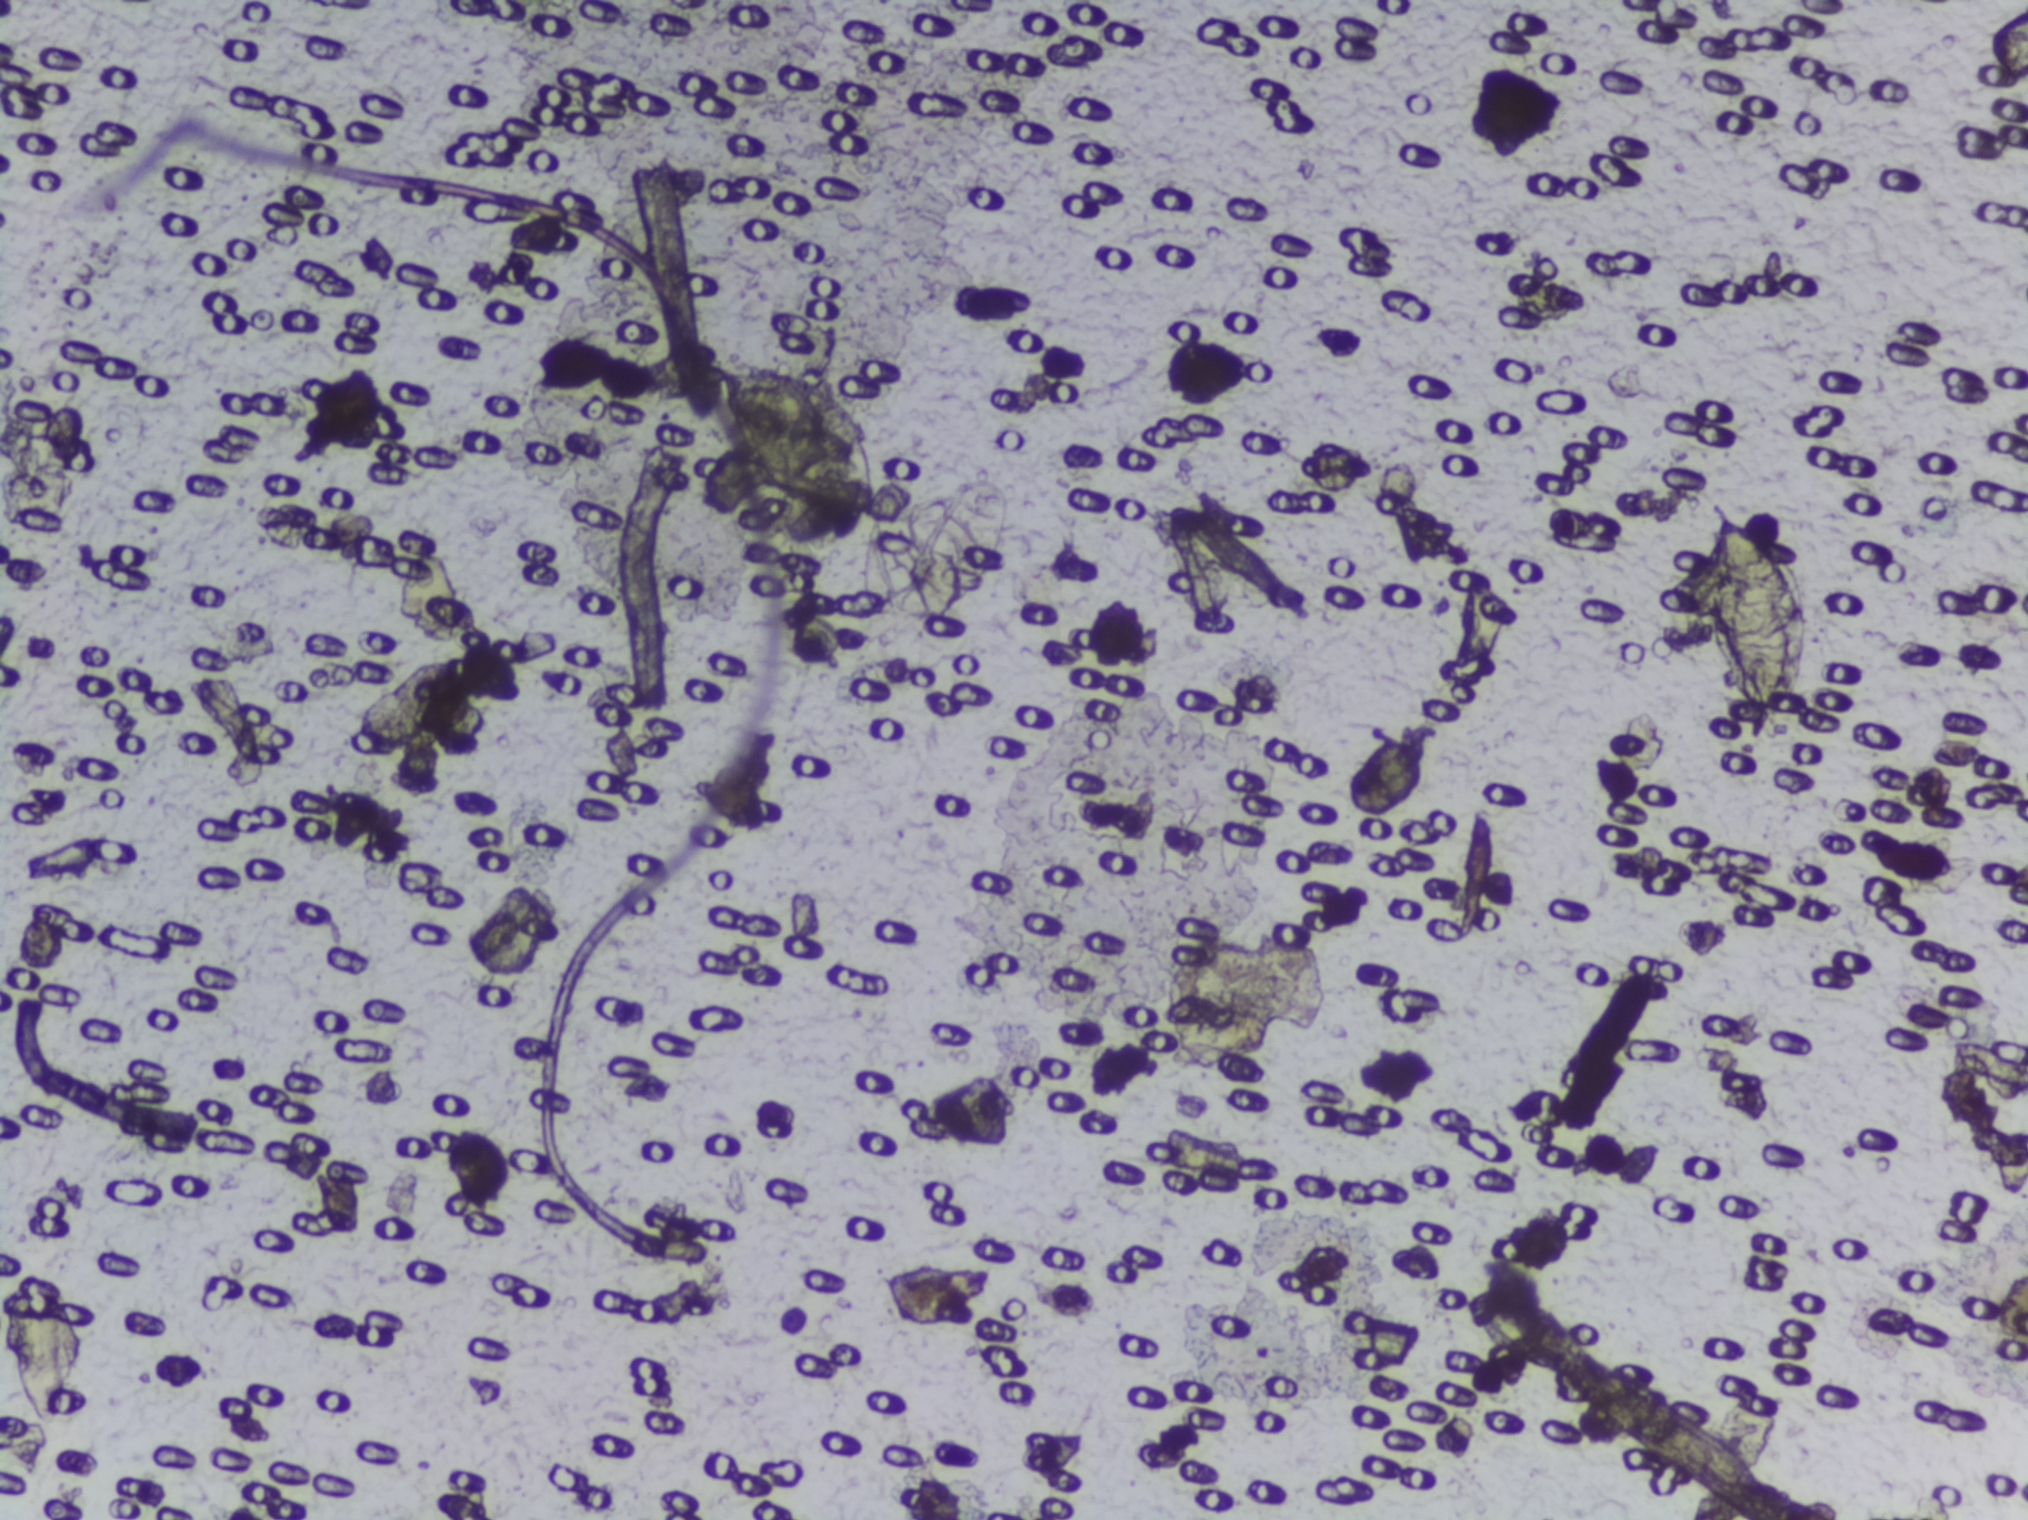
Photograph from an automated digital microscope: urine filter membrane, 4× objective.
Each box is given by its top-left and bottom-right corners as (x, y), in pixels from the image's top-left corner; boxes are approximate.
Schistosoma eggs are outlined in three areas of this image, listed from left to right: top-left (2, 1265), bottom-right (93, 1426); top-left (709, 354), bottom-right (881, 522); top-left (1686, 486), bottom-right (1815, 741). An outlined area can hold more than one egg. Any one outlined egg may, rarely, be S. mansoni rather than S. haematobium.